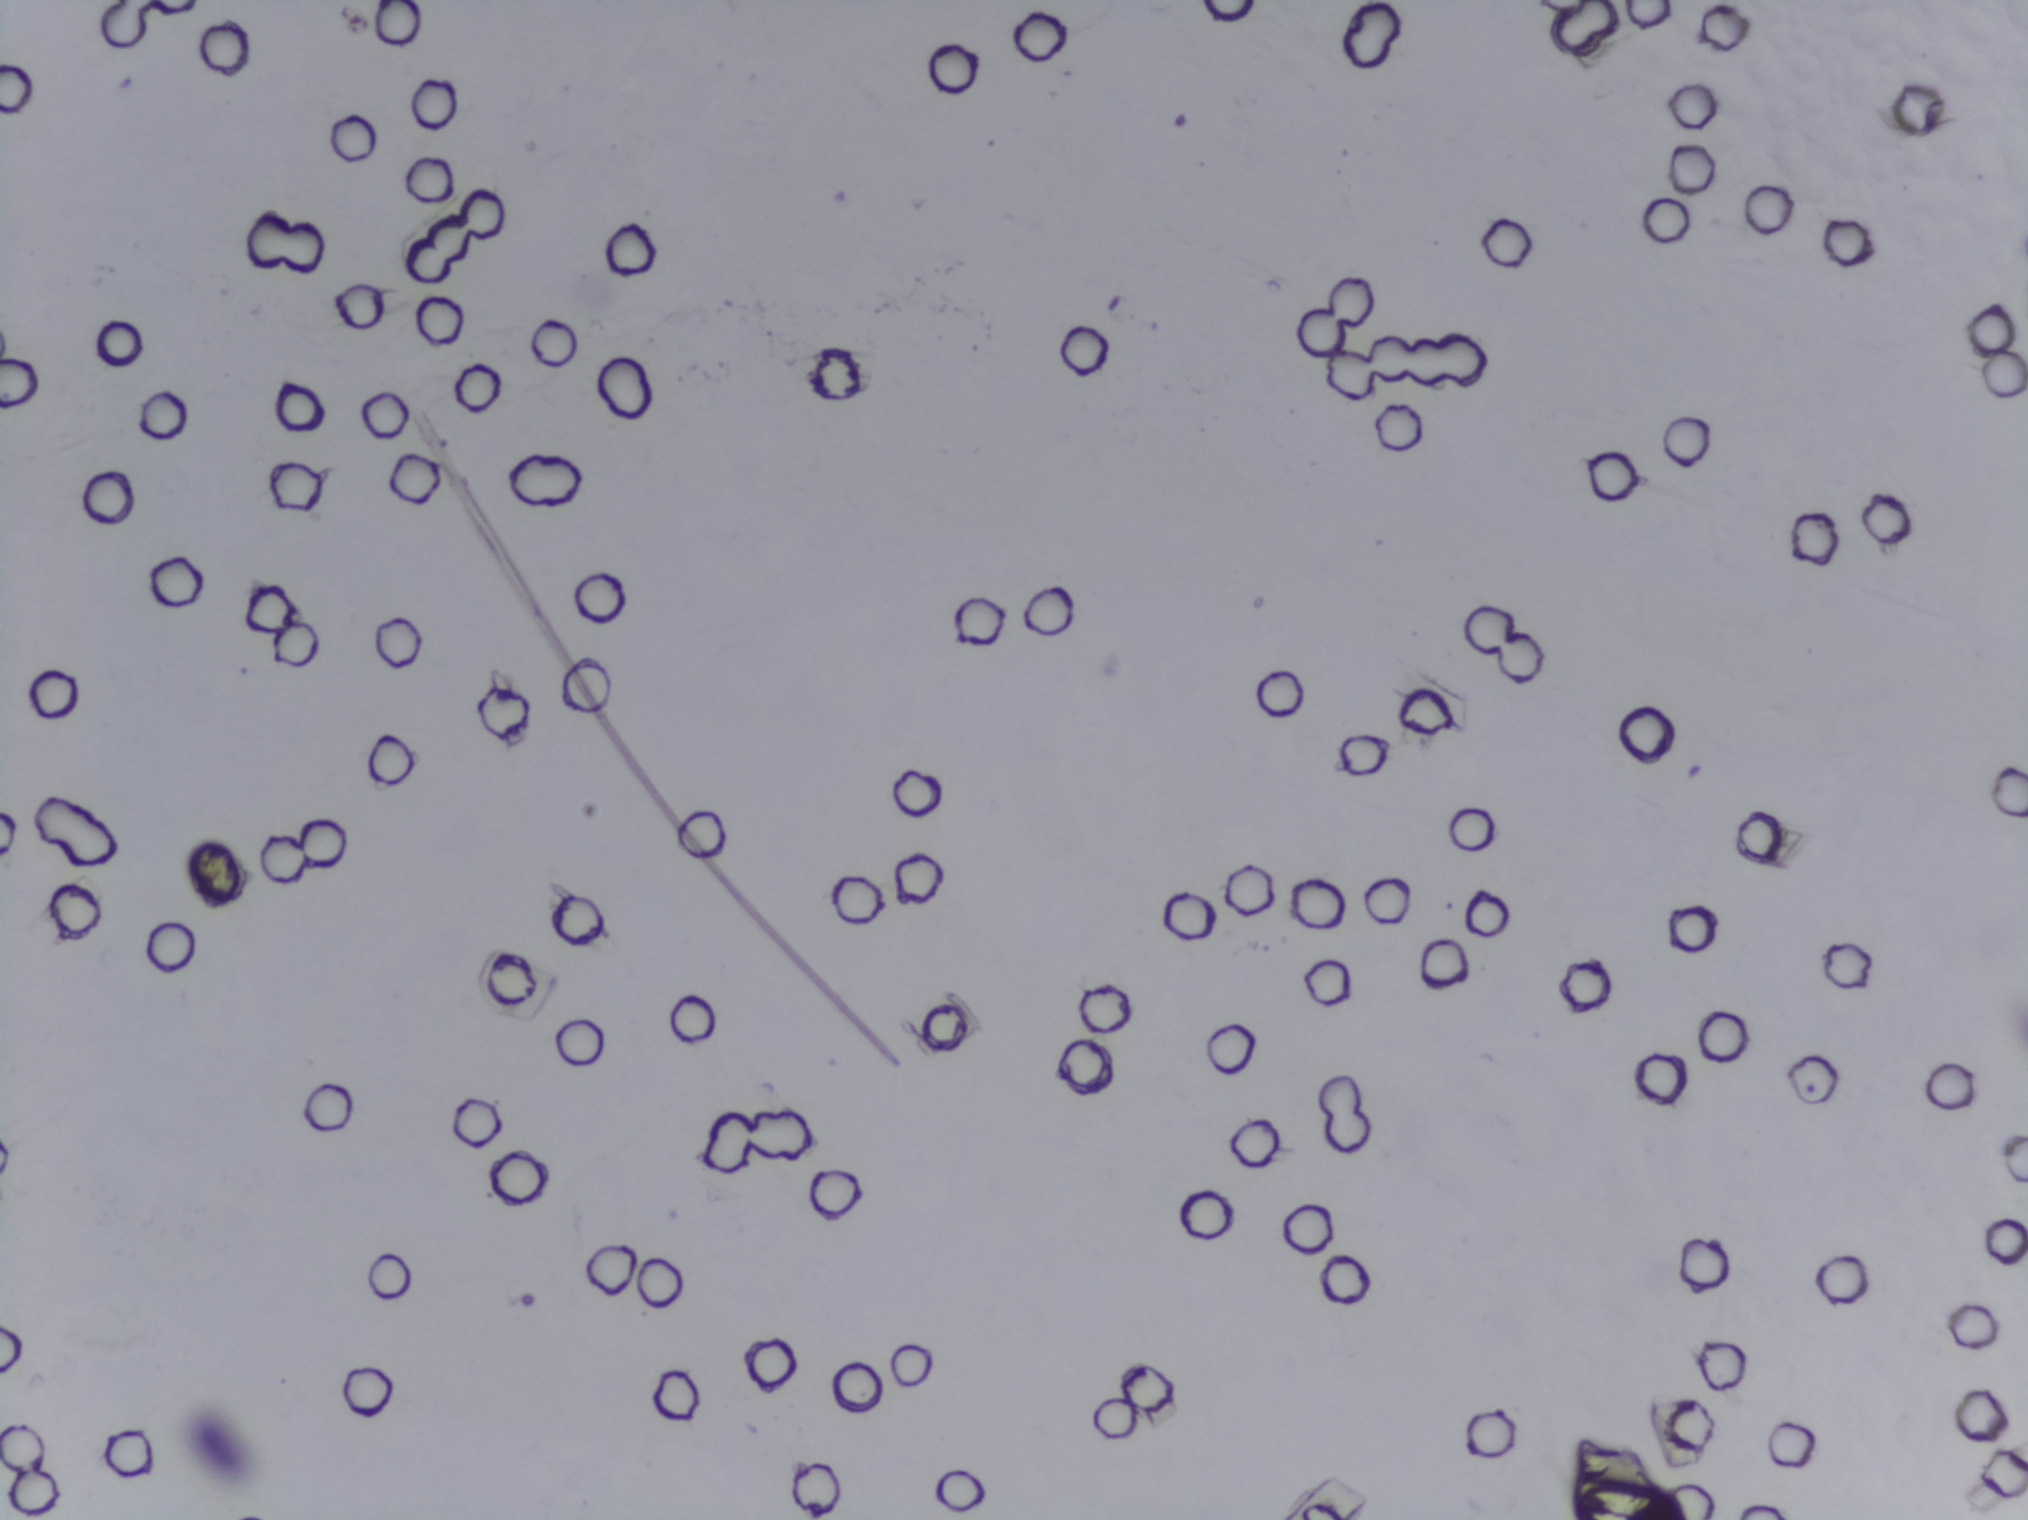
Photograph from an automated digital microscope: urine filter membrane, 4× objective.
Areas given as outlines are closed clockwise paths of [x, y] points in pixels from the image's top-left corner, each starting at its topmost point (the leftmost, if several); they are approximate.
No Schistosoma egg is outlined in this image's expert annotation.